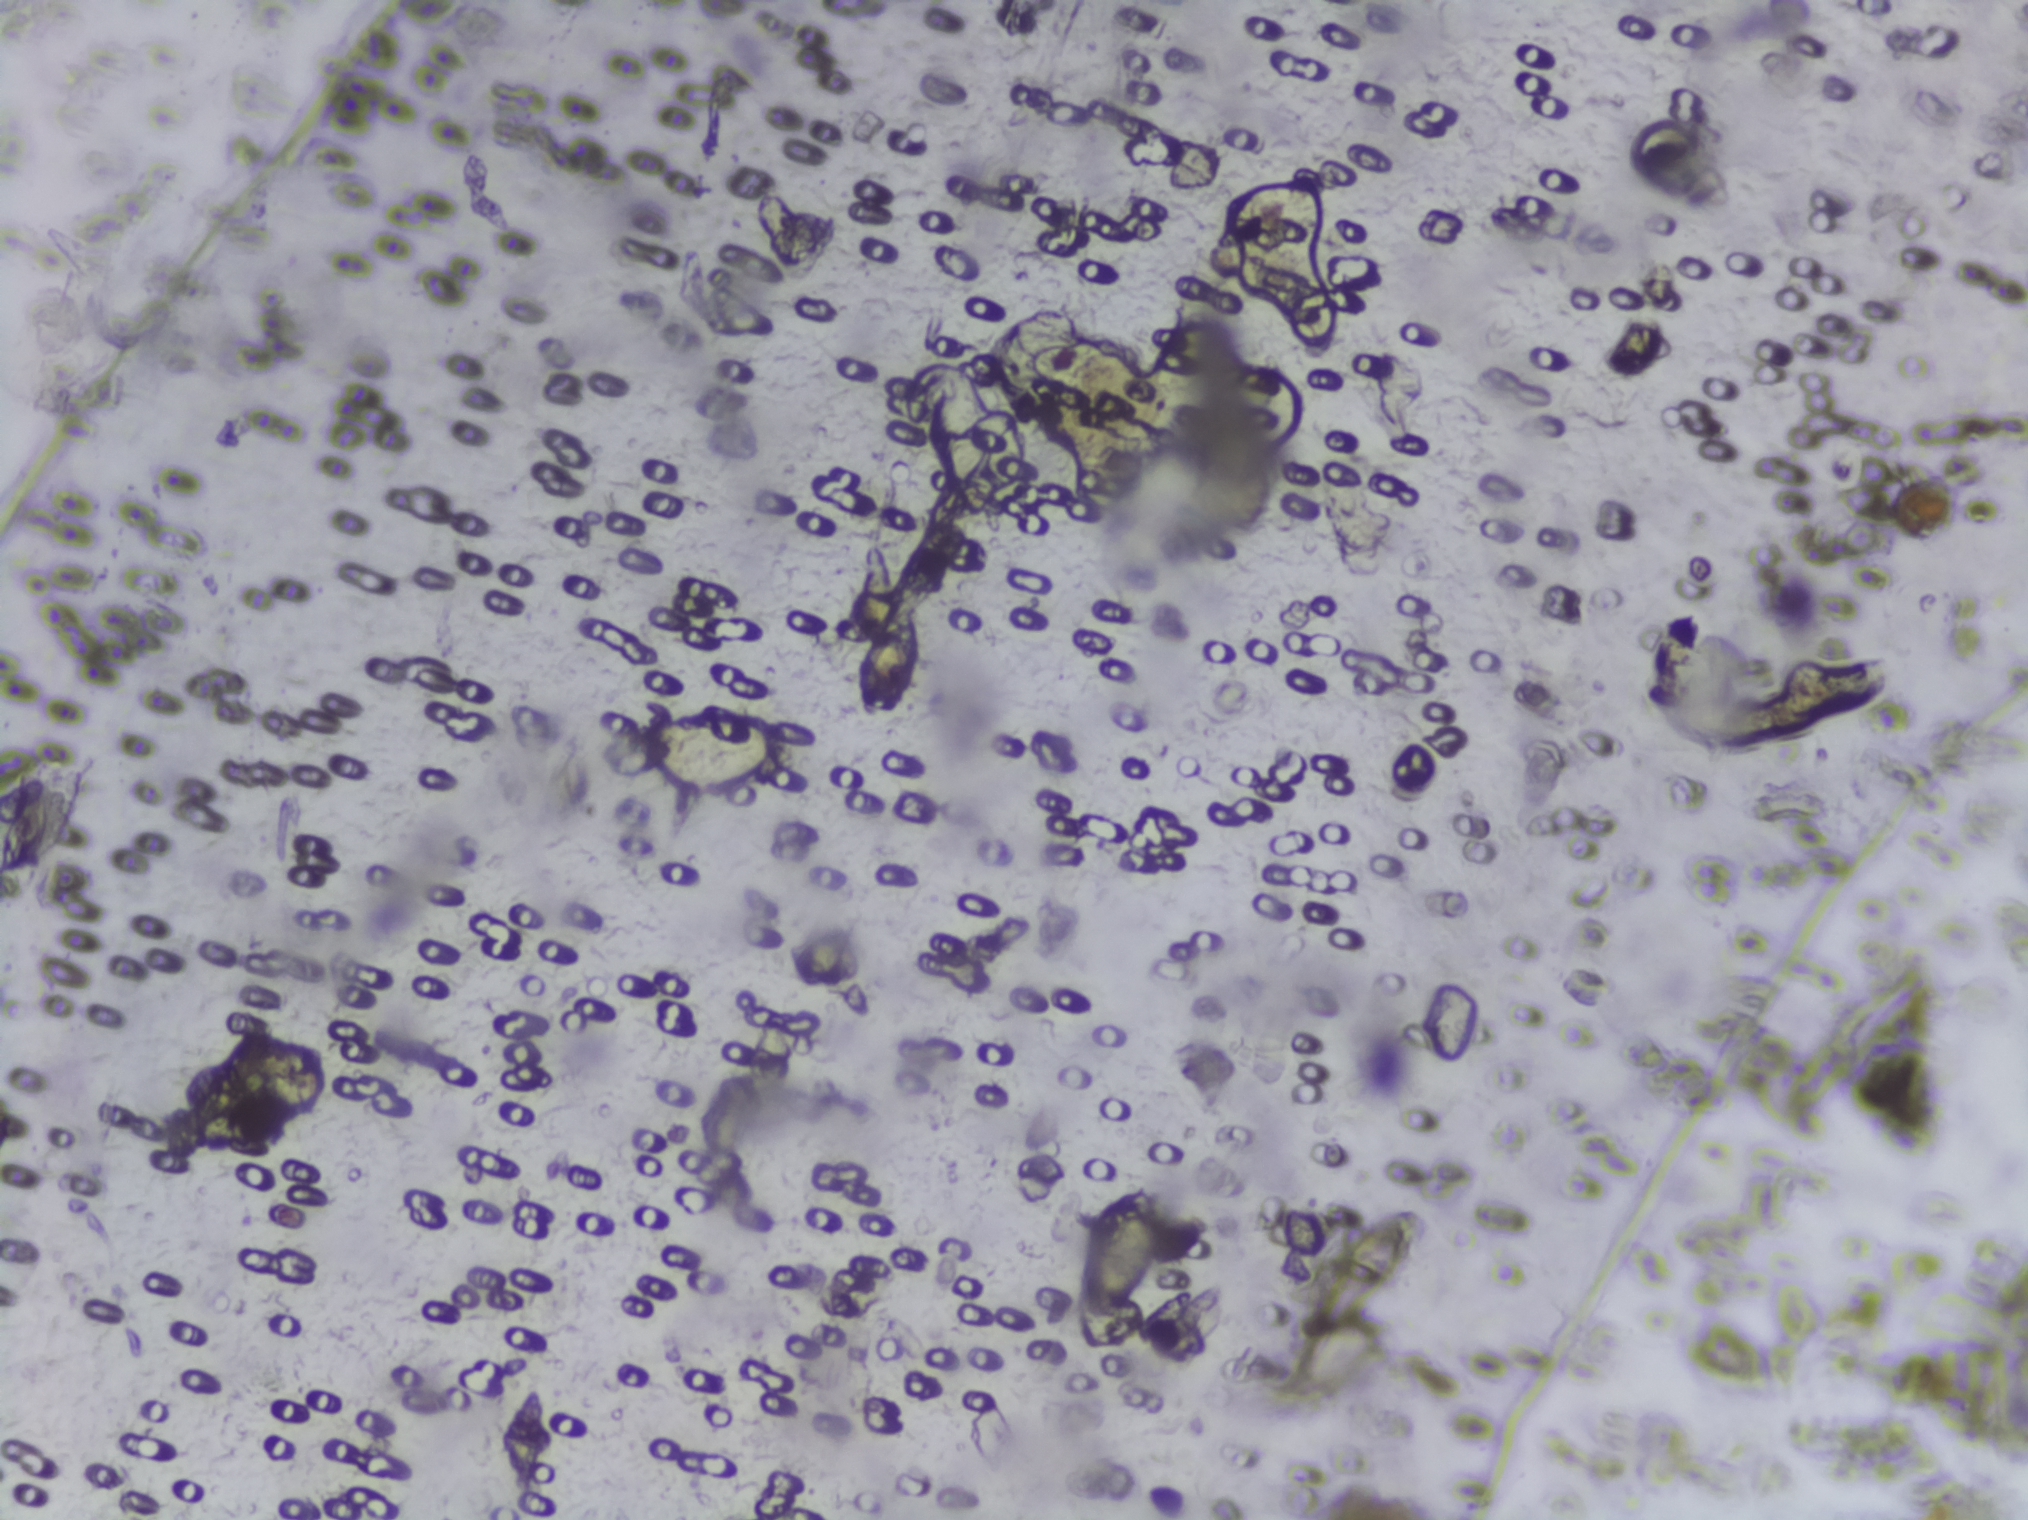
One field of view of a urine filter membrane, 4× objective, 2028 × 1520 pixels. The field of view is about 1.5 mm × 1.1 mm.
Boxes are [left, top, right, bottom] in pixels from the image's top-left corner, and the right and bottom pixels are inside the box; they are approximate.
{"schistosoma_egg_areas_xyxy_px": [[1070, 1181, 1162, 1314]]}
A single outlined area may contain several eggs.